Urine filter membrane photographed through a 4× microscope objective.
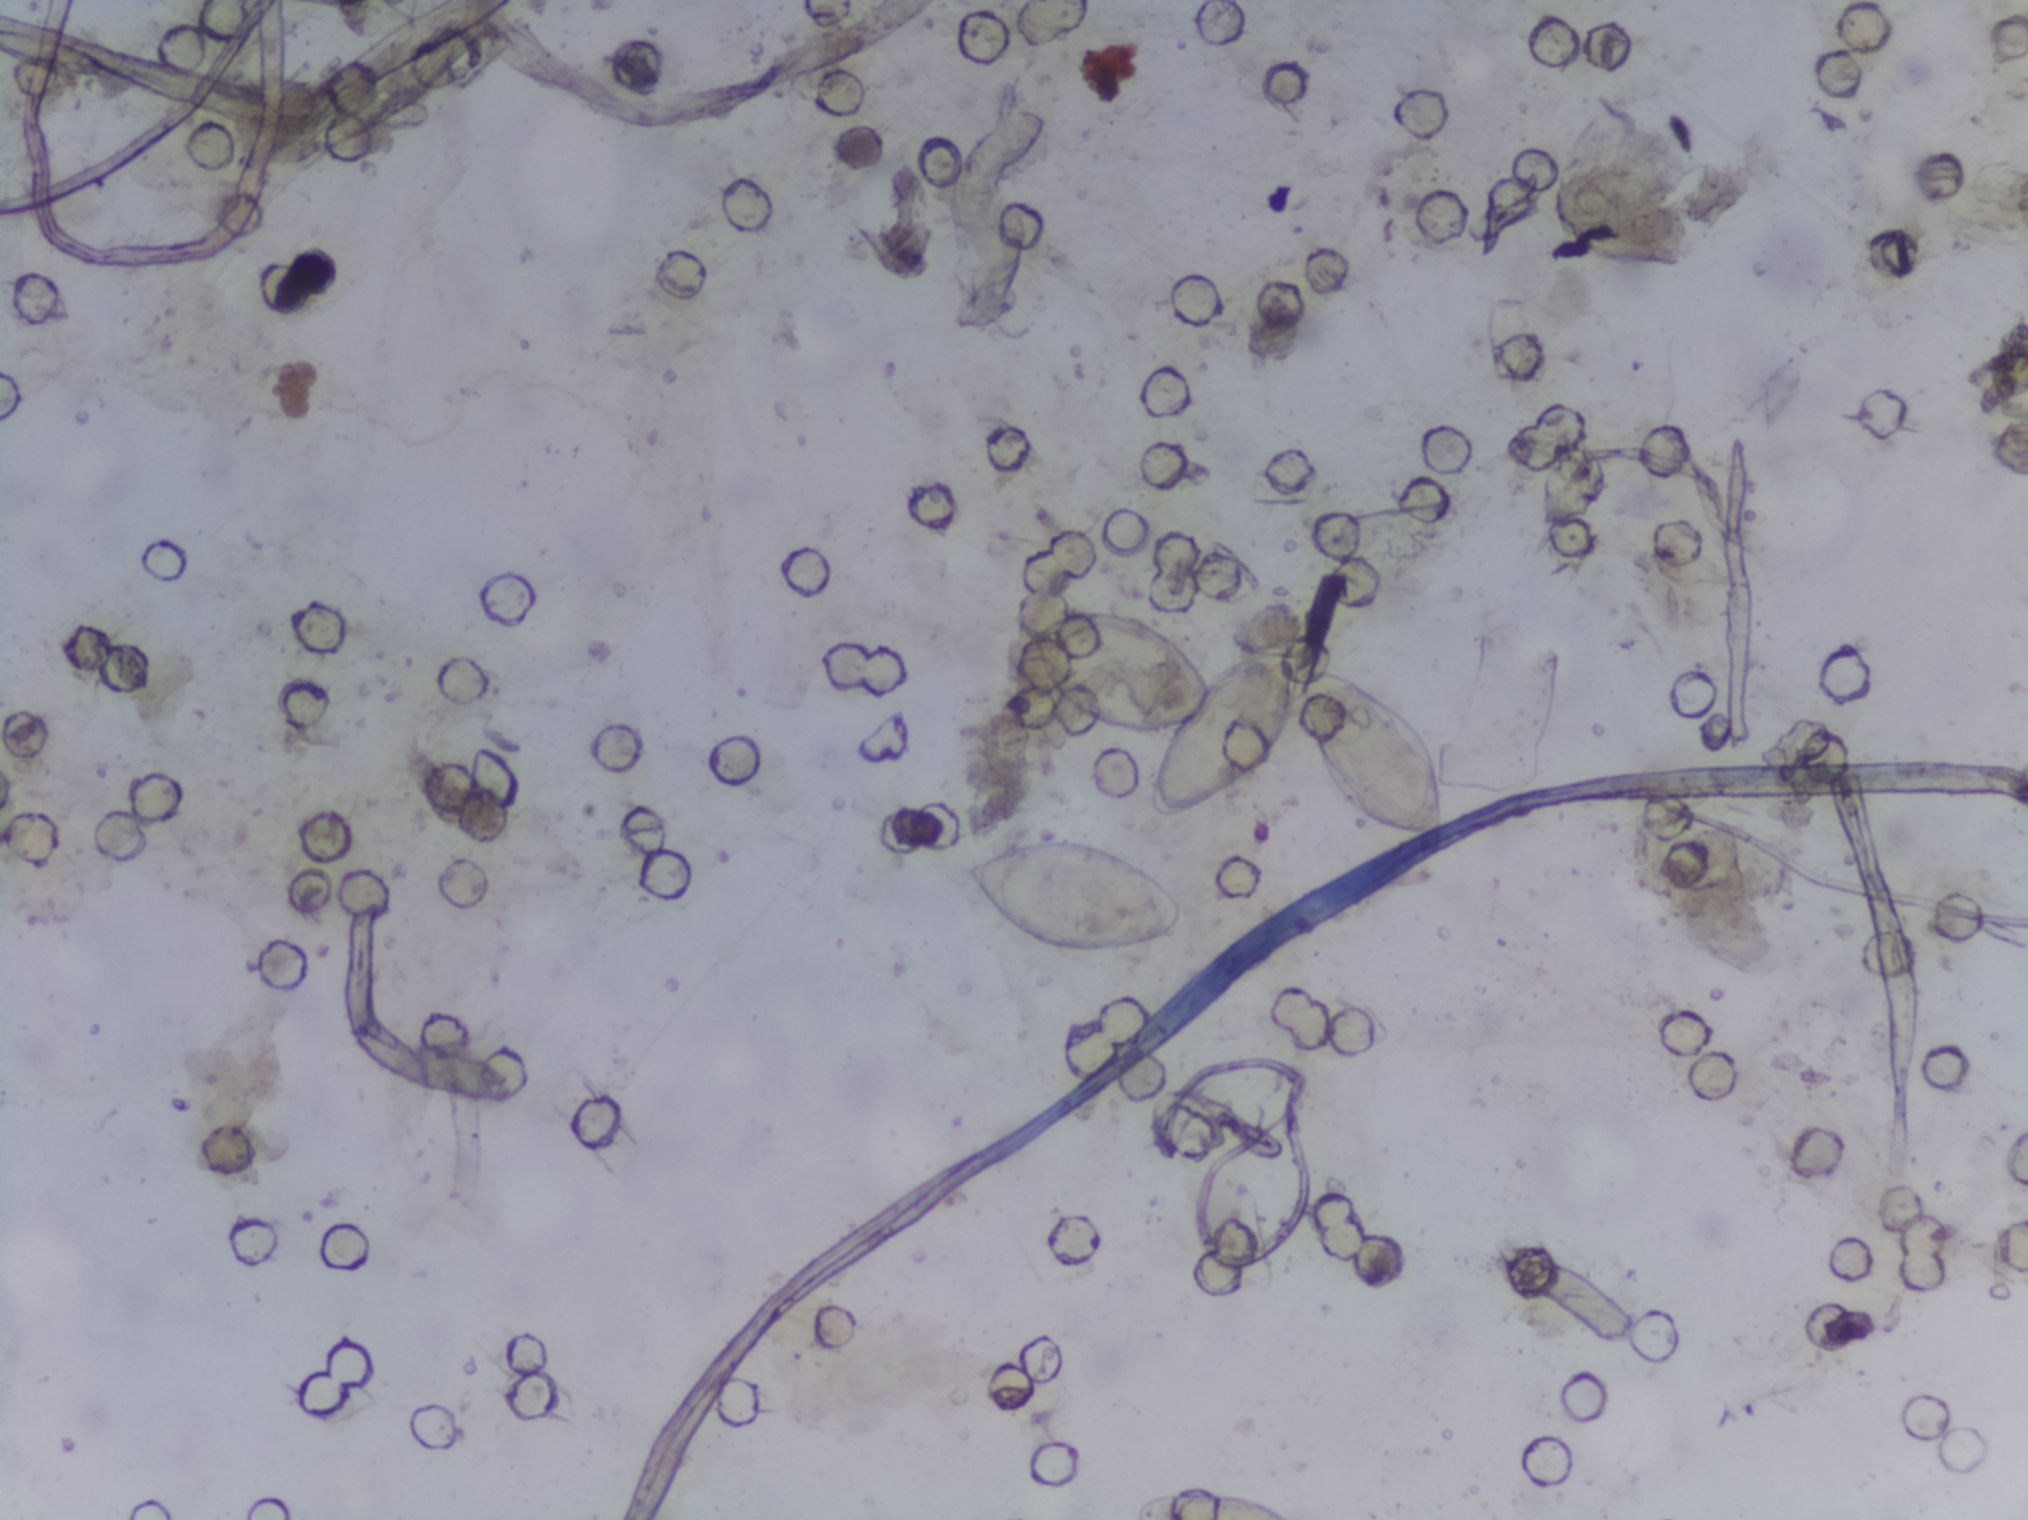
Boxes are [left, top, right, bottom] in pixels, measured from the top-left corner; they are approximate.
Two areas of this image are outlined as Schistosoma eggs, from left to right: [953, 833, 1189, 957] and [1021, 606, 1450, 843] (eggs clustered together). A single outlined area may contain several eggs.